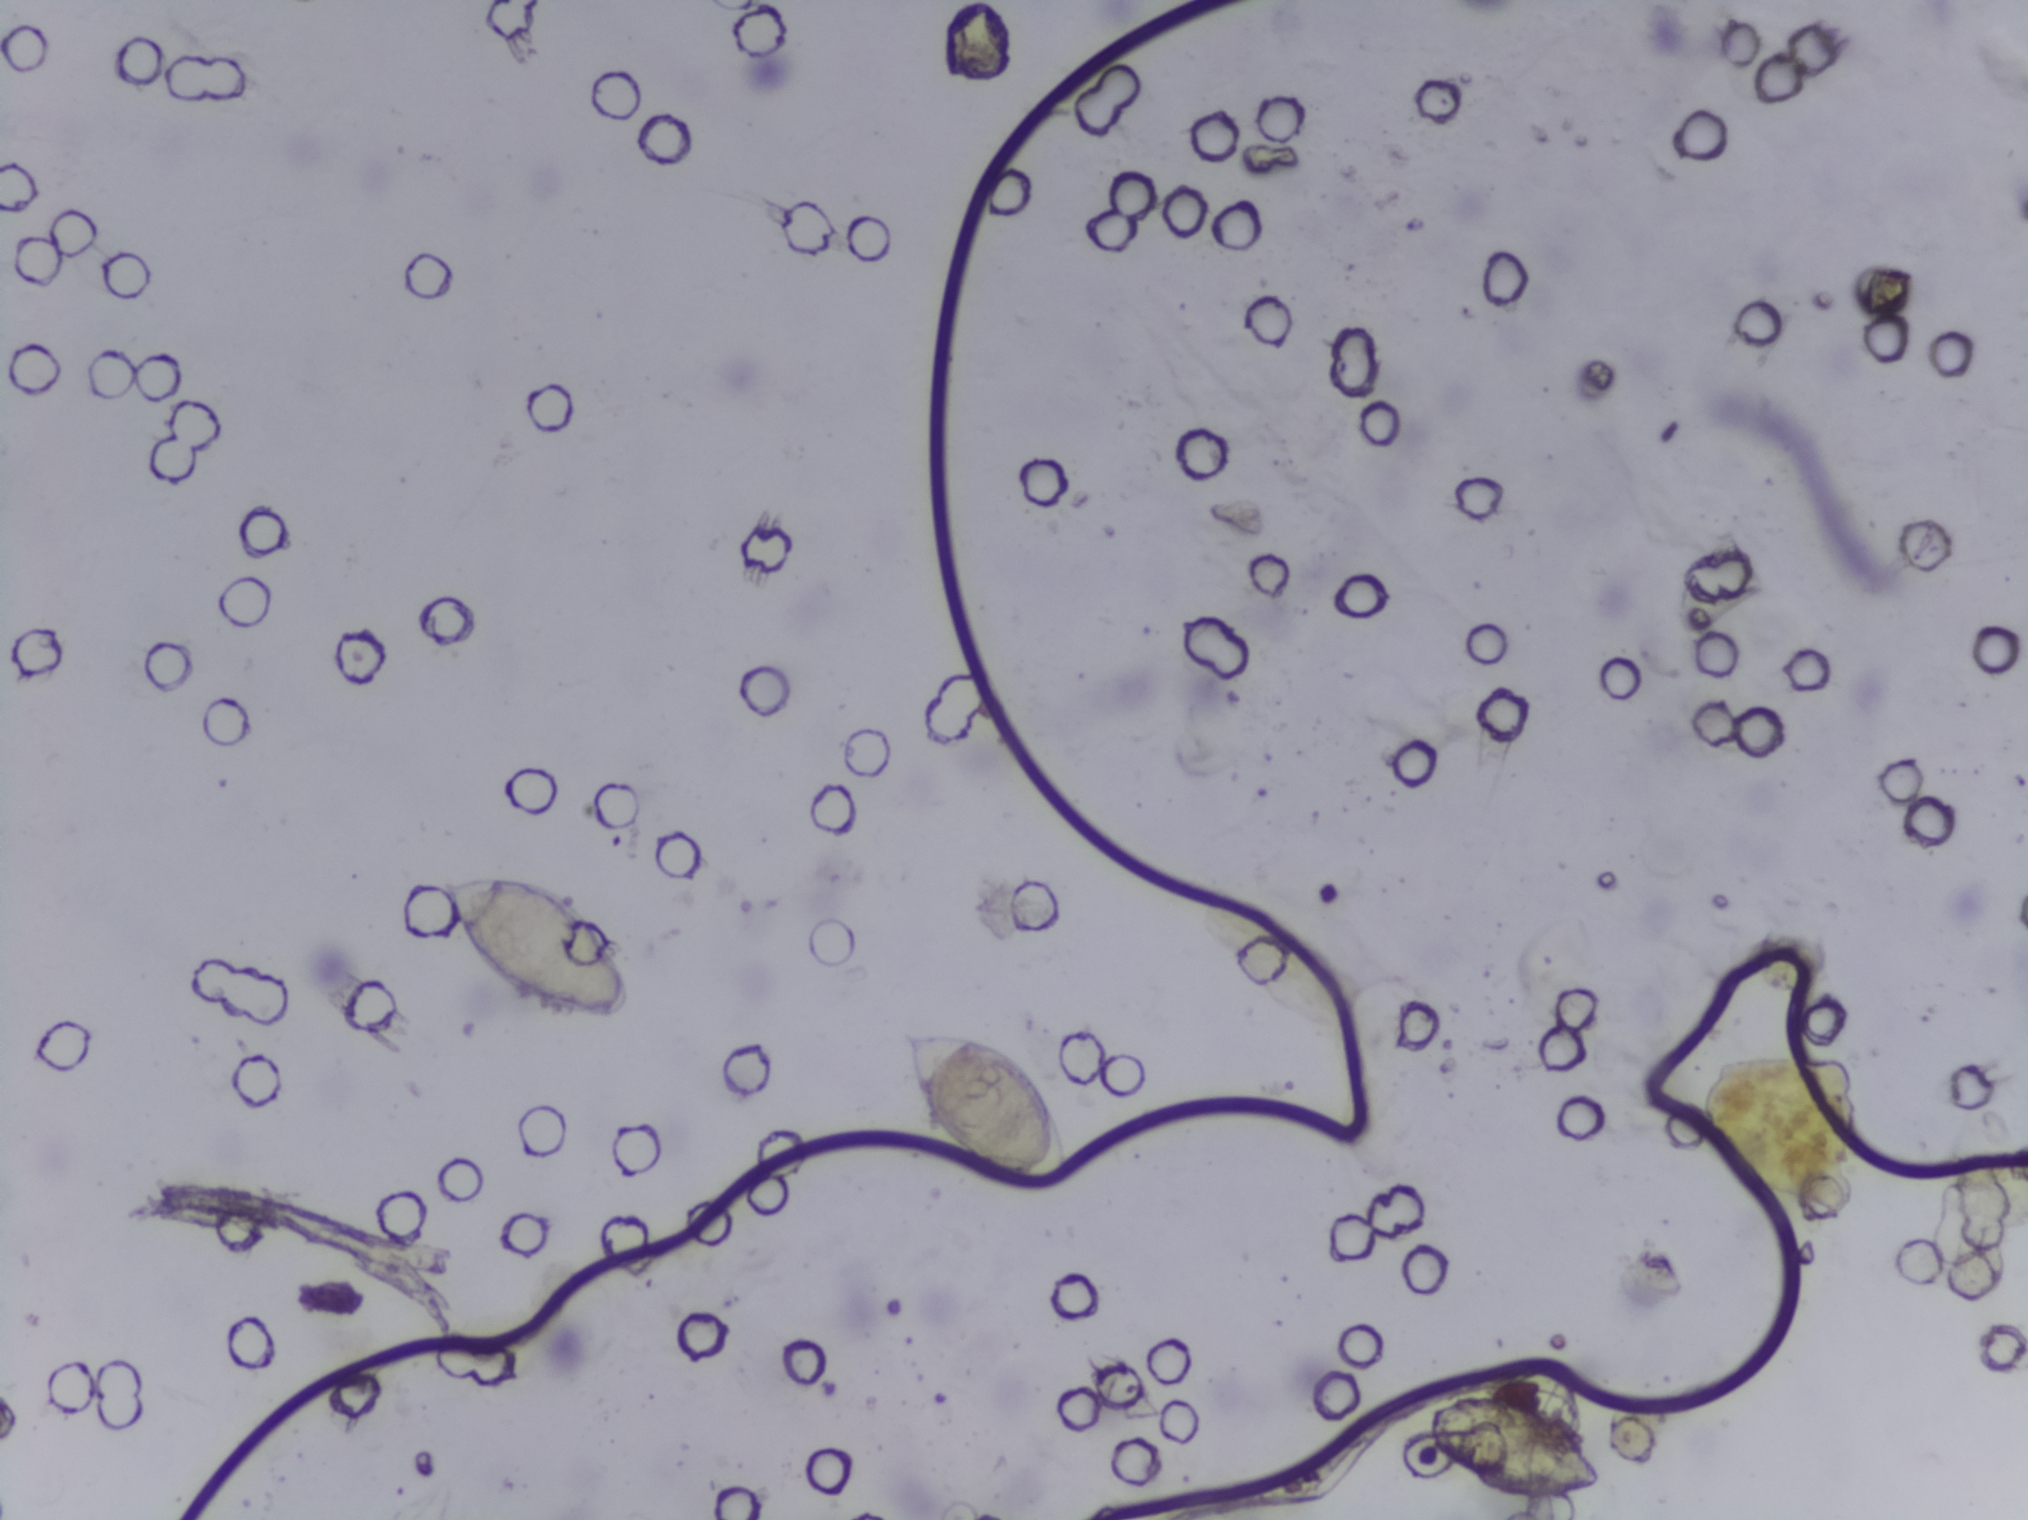
Urine filtration membrane under a 4× objective, photographed by an automated digital microscope.
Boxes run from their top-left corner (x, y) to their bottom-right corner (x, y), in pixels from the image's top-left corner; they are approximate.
Schistosoma eggs, outlined areas: (442, 874) to (631, 1020); (897, 1019) to (1069, 1189); (1428, 1391) to (1602, 1500). An outlined area can hold more than one egg.